Photomicrograph of a urine filtration membrane, 4× objective. The field of view is about 1.5 mm × 1.1 mm.
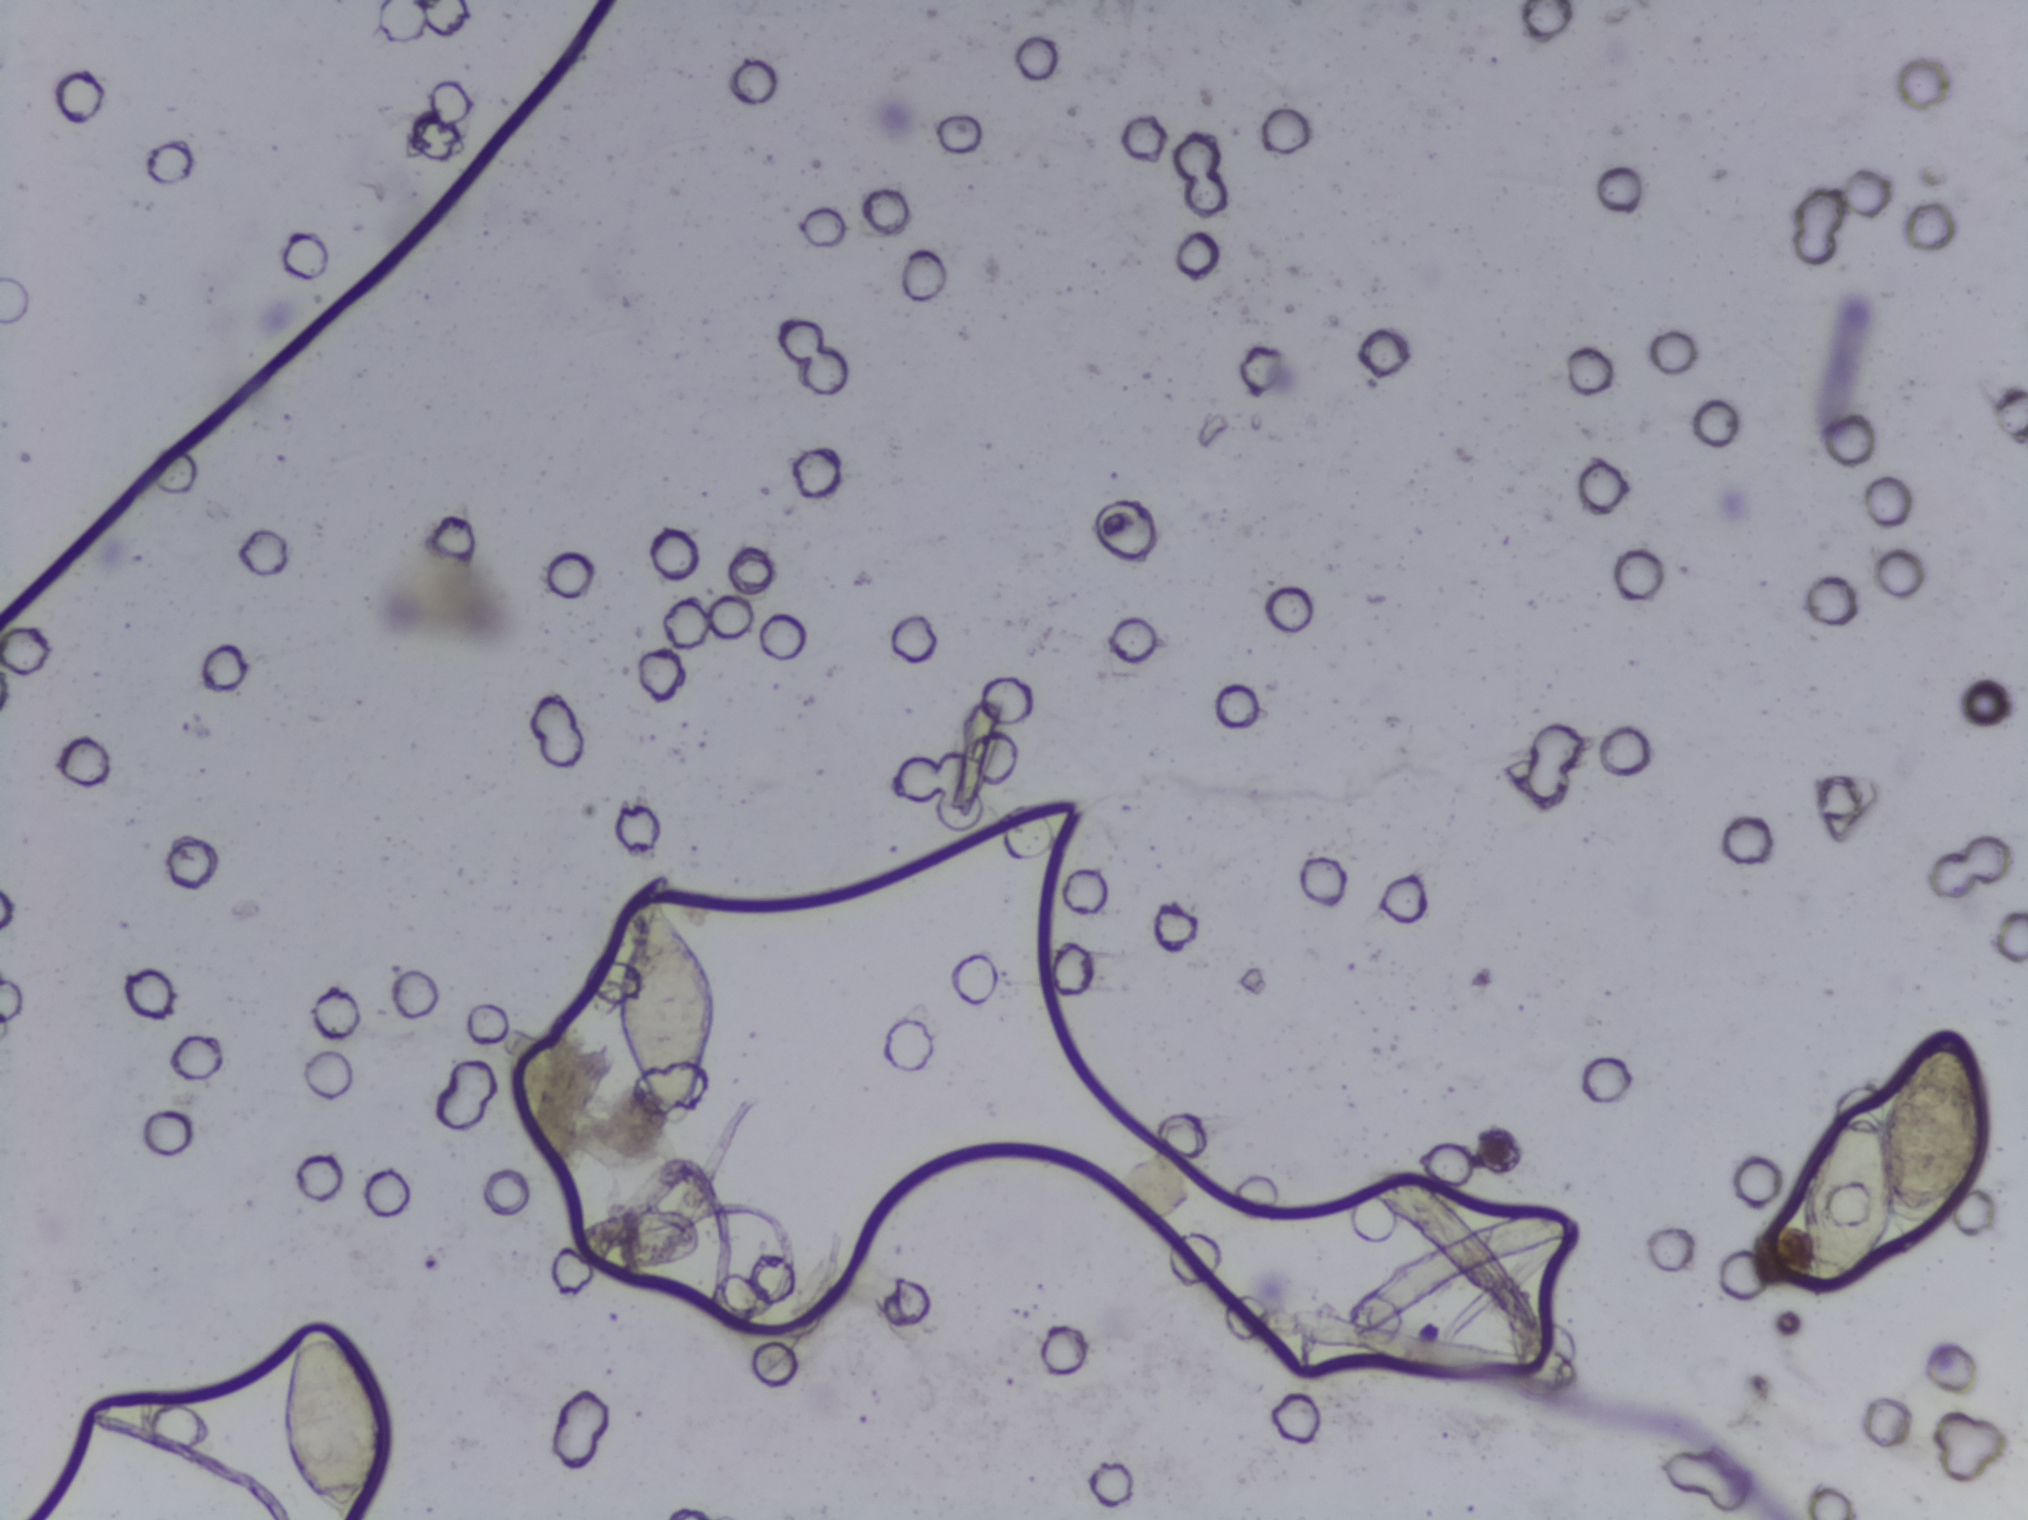
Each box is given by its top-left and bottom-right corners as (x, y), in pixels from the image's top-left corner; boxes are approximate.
Outlined Schistosoma egg areas, left to right:
1. top-left (280, 1324), bottom-right (389, 1519) (reaching the bottom edge of the frame)
2. top-left (610, 890), bottom-right (719, 1129)
3. top-left (1798, 1027), bottom-right (1987, 1303)
The marked pixels themselves, not the boxes around them, cover about 2.1% of the image. A single outlined area may contain several eggs.